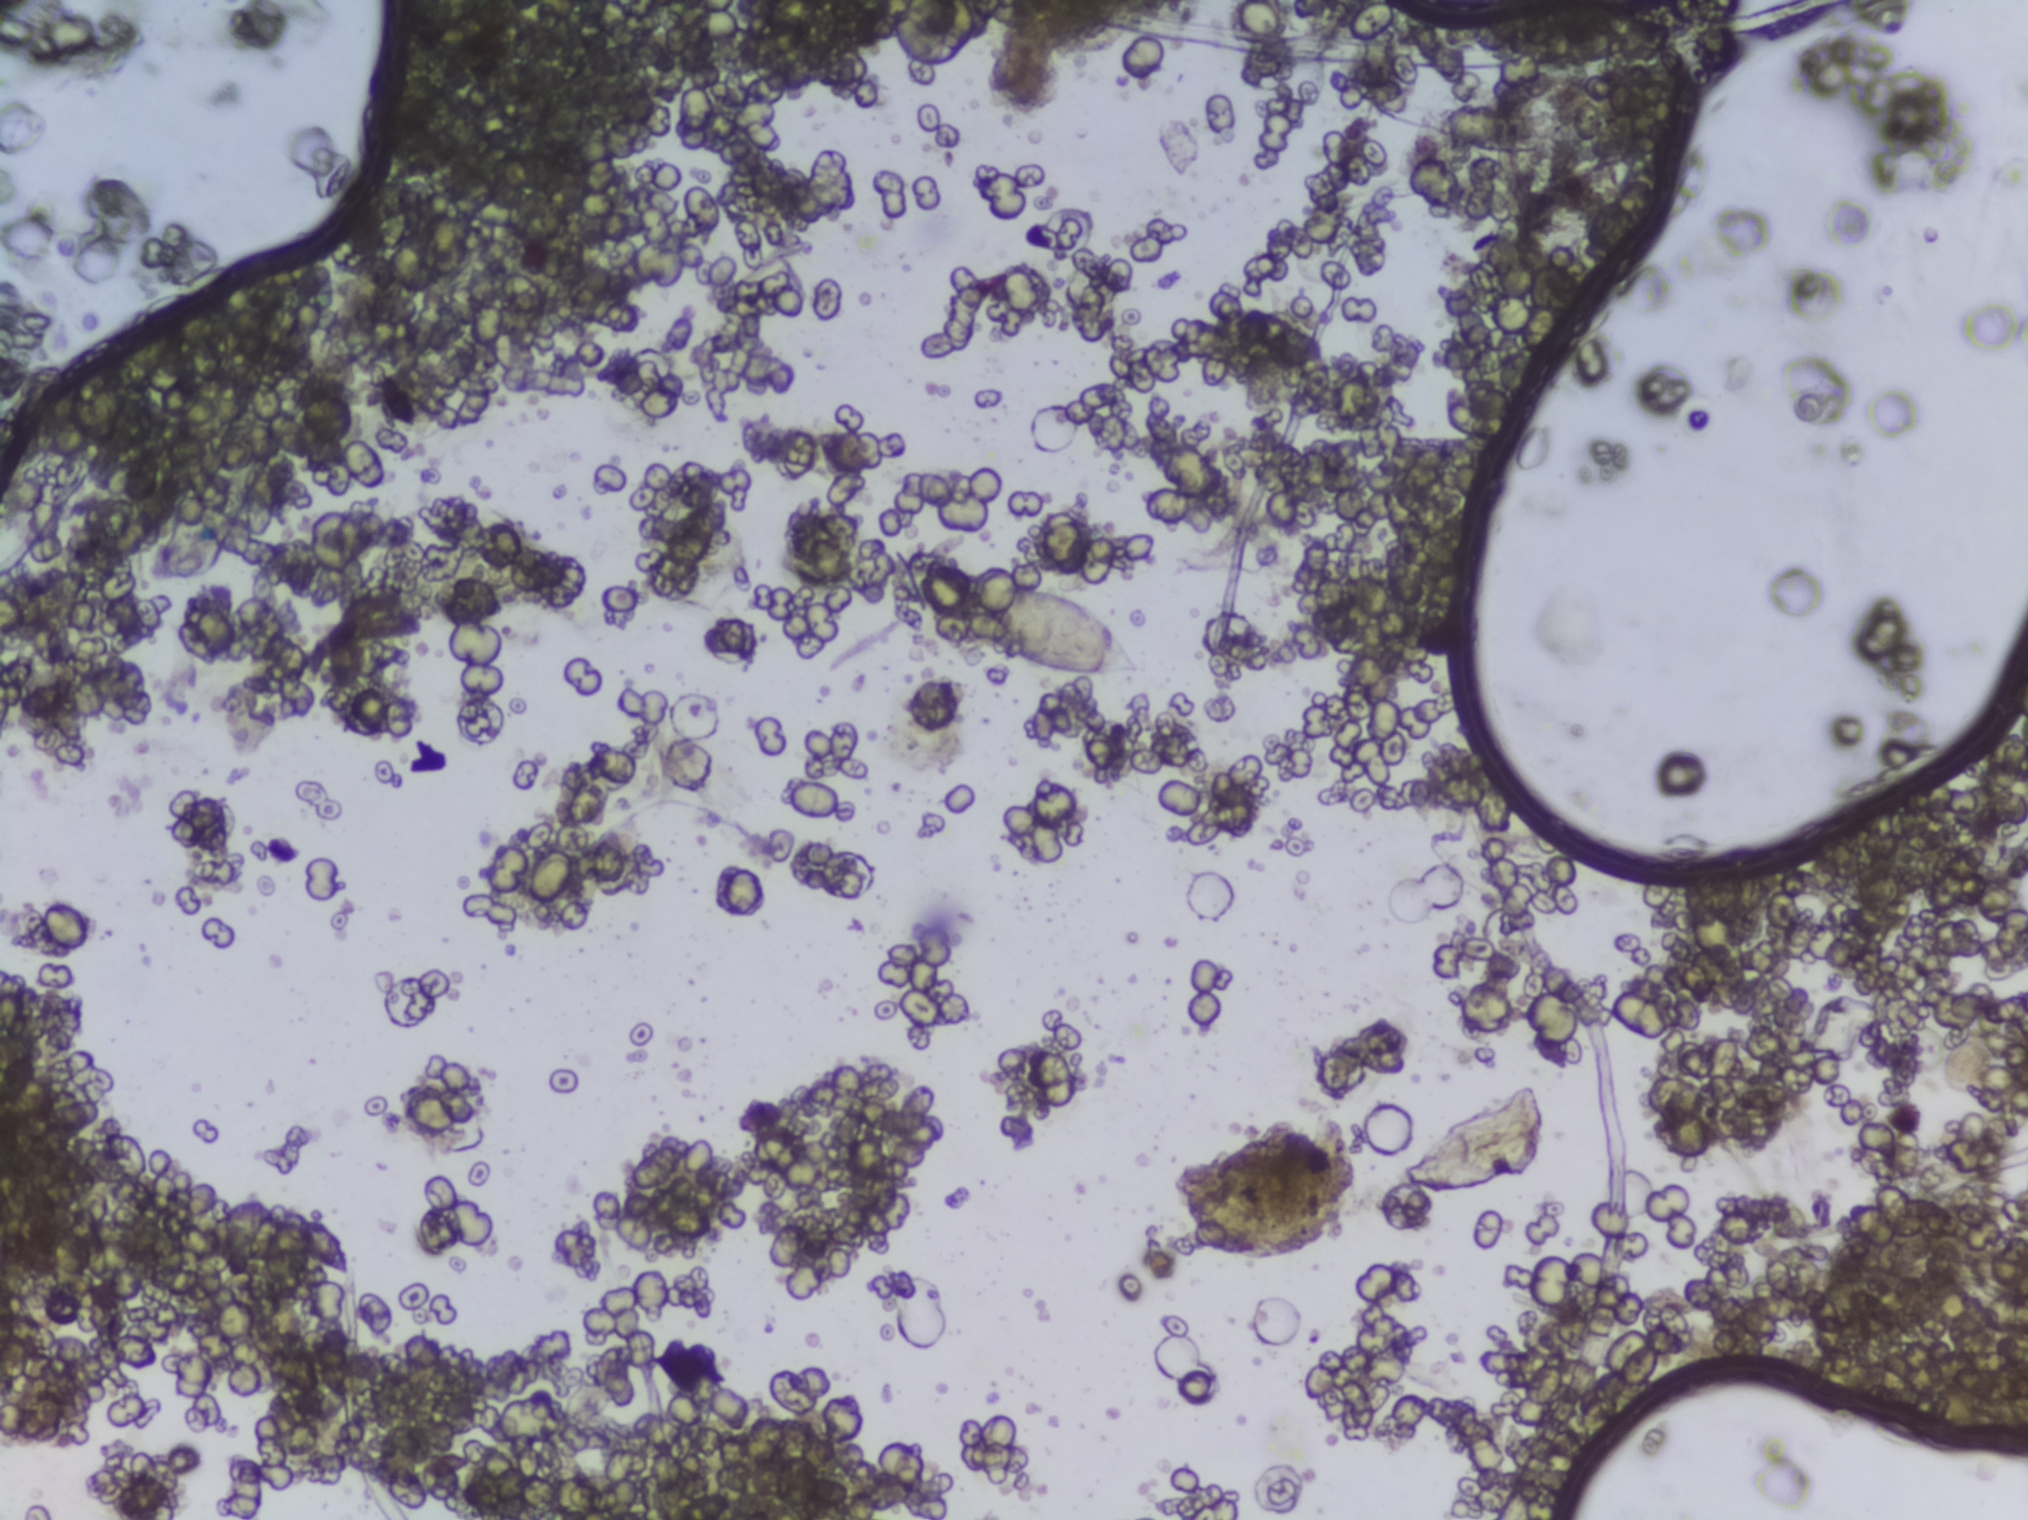
Photomicrograph of a urine filtration membrane, 4× objective.
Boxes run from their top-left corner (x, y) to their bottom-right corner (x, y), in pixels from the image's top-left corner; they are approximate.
Areas outlined as Schistosoma eggs: (964, 582) to (1145, 681). A single outlined area may contain several eggs.